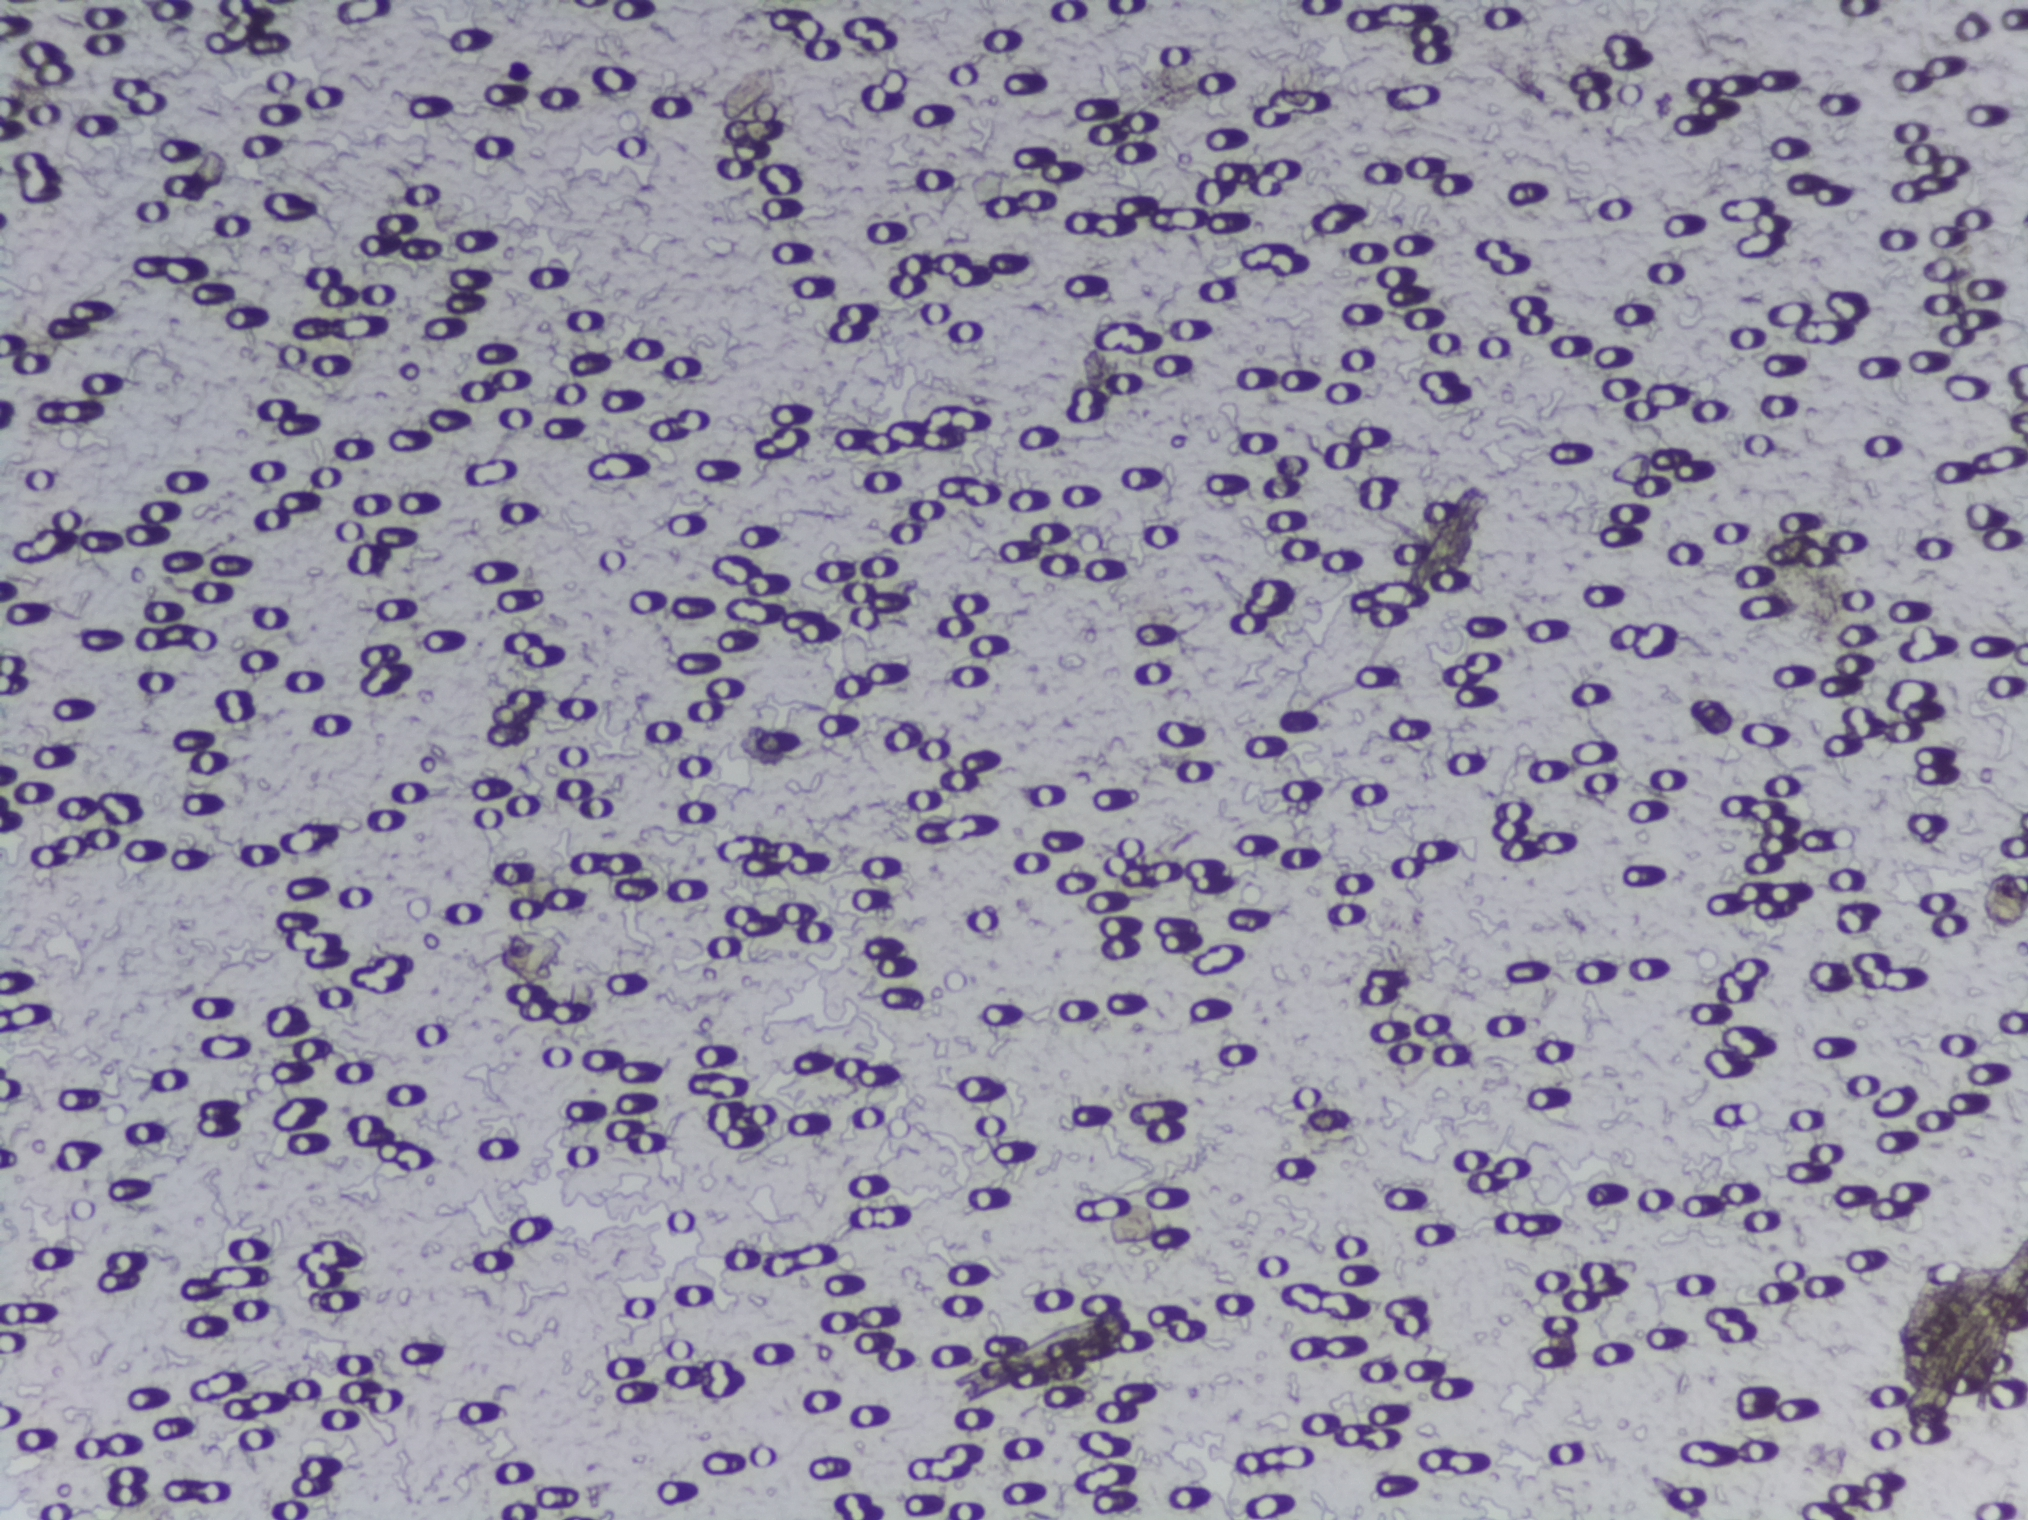
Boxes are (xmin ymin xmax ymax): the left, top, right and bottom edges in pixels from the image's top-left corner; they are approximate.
No Schistosoma egg is outlined in this image's expert annotation.
Photomicrograph of a urine filtration membrane, 4× objective.